Urine filtration membrane under a 4× objective, photographed by an automated digital microscope. The field of view is about 1.5 mm × 1.1 mm.
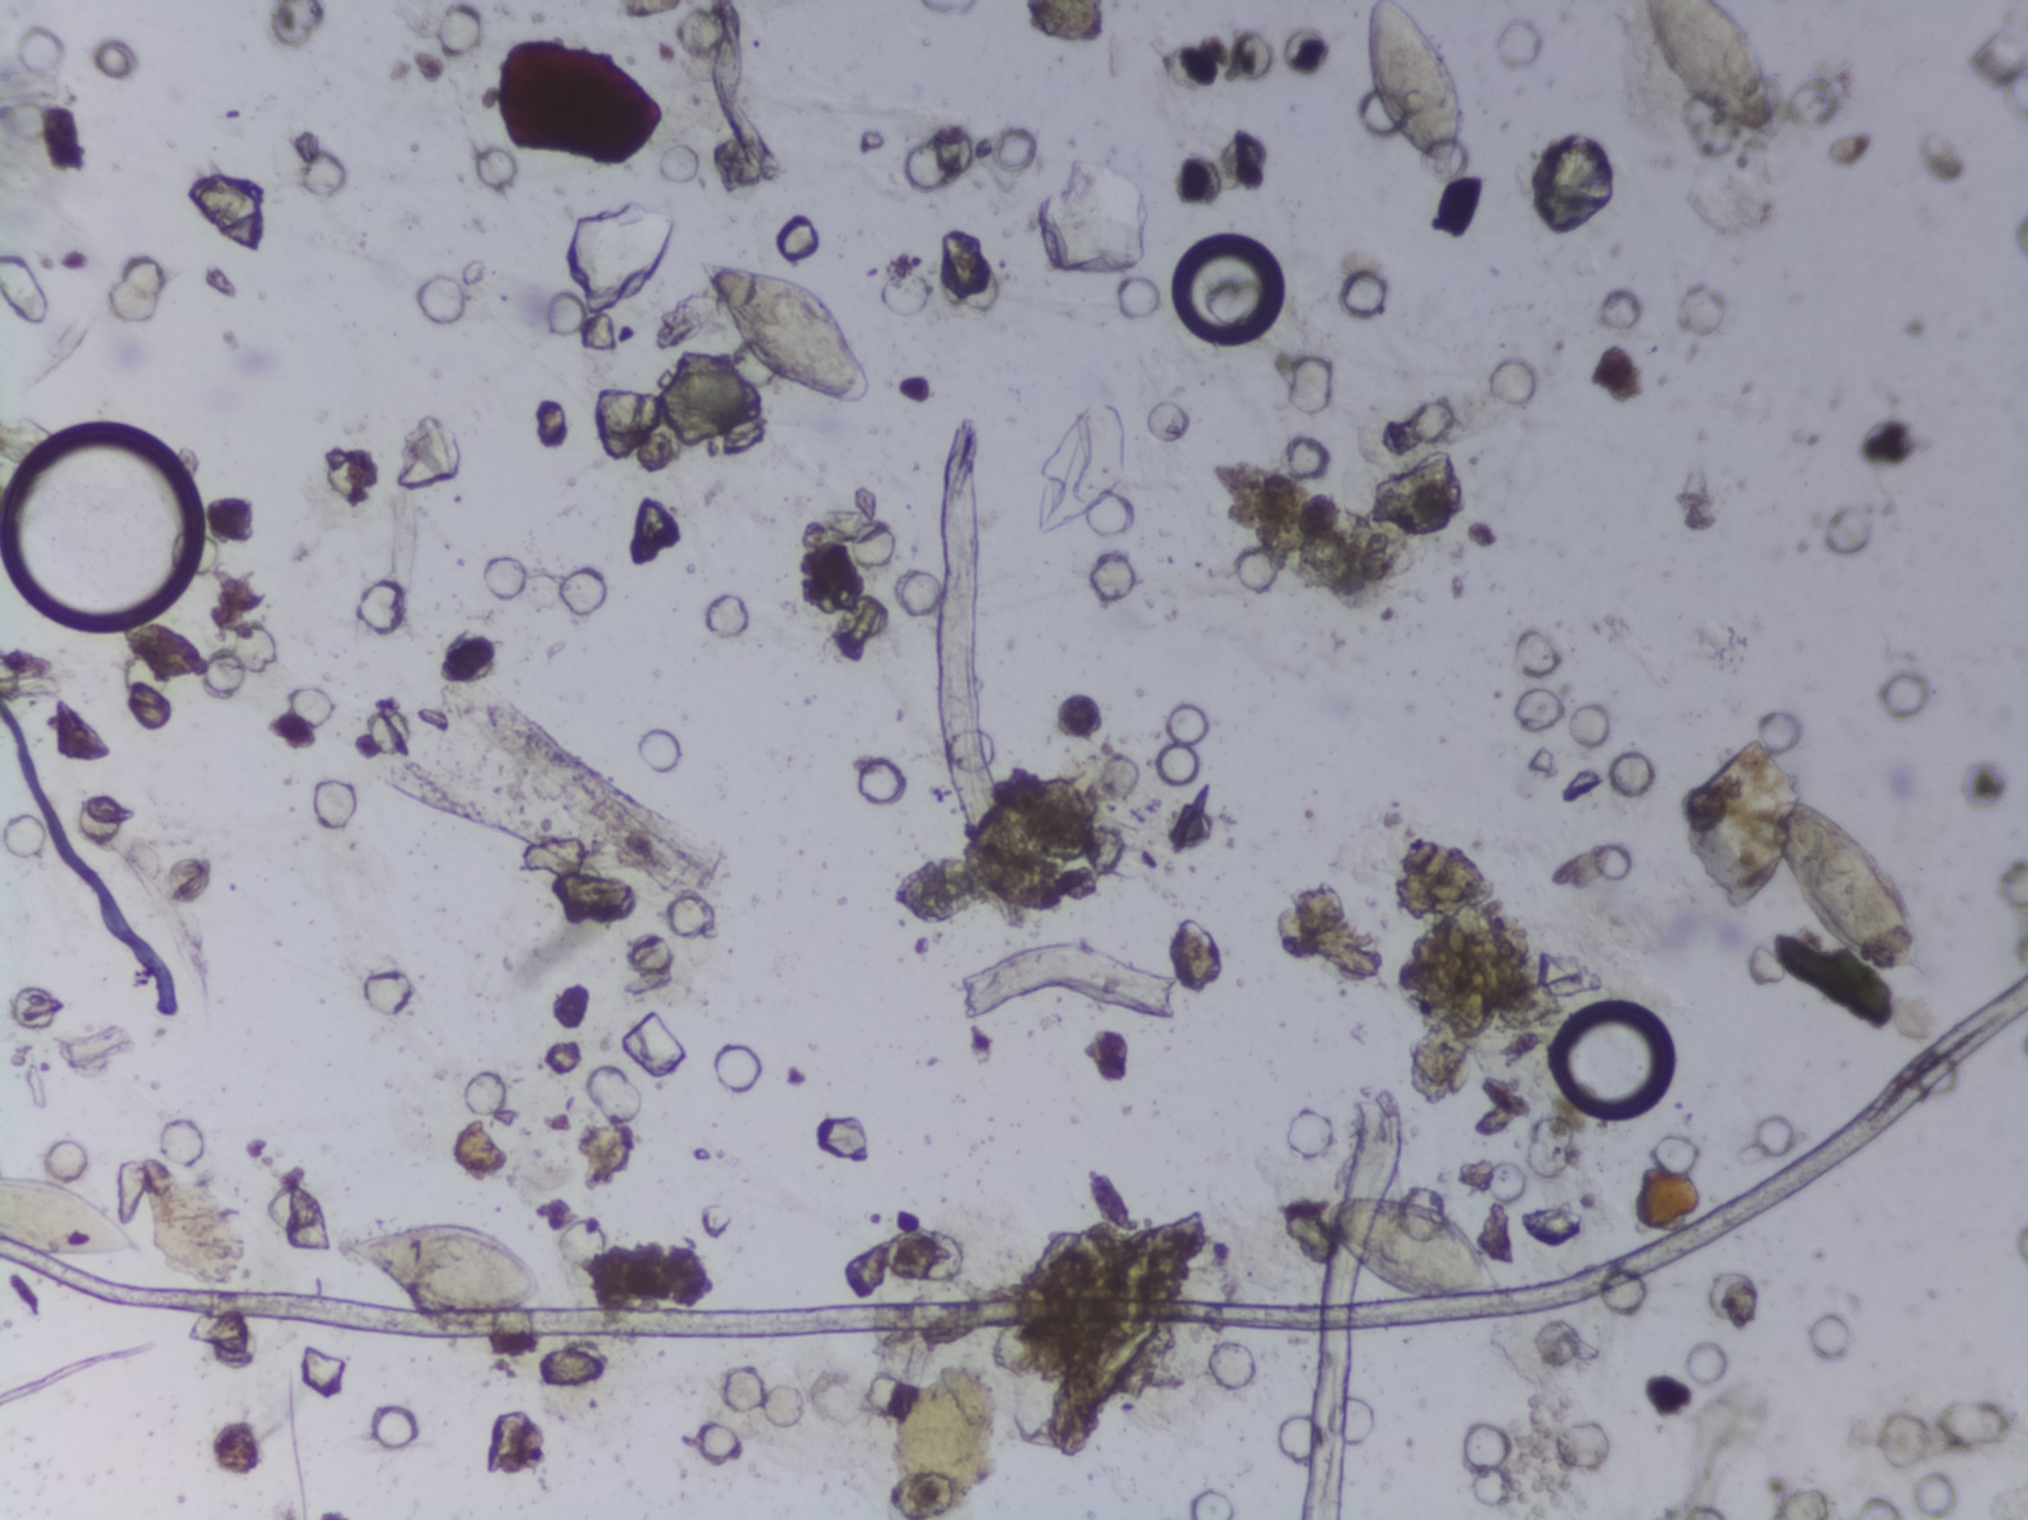
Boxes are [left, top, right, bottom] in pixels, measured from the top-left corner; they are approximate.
Areas outlined as Schistosoma eggs: [0, 1173, 152, 1268] (reaching the left edge of the frame); [339, 1218, 546, 1323]; [692, 254, 878, 408]; [1313, 1188, 1525, 1307]; [1357, 0, 1469, 177] (reaching the top edge of the frame); [1638, 0, 1778, 146] (reaching the top edge of the frame); [1759, 792, 1940, 993]. A single outlined area may contain several eggs.